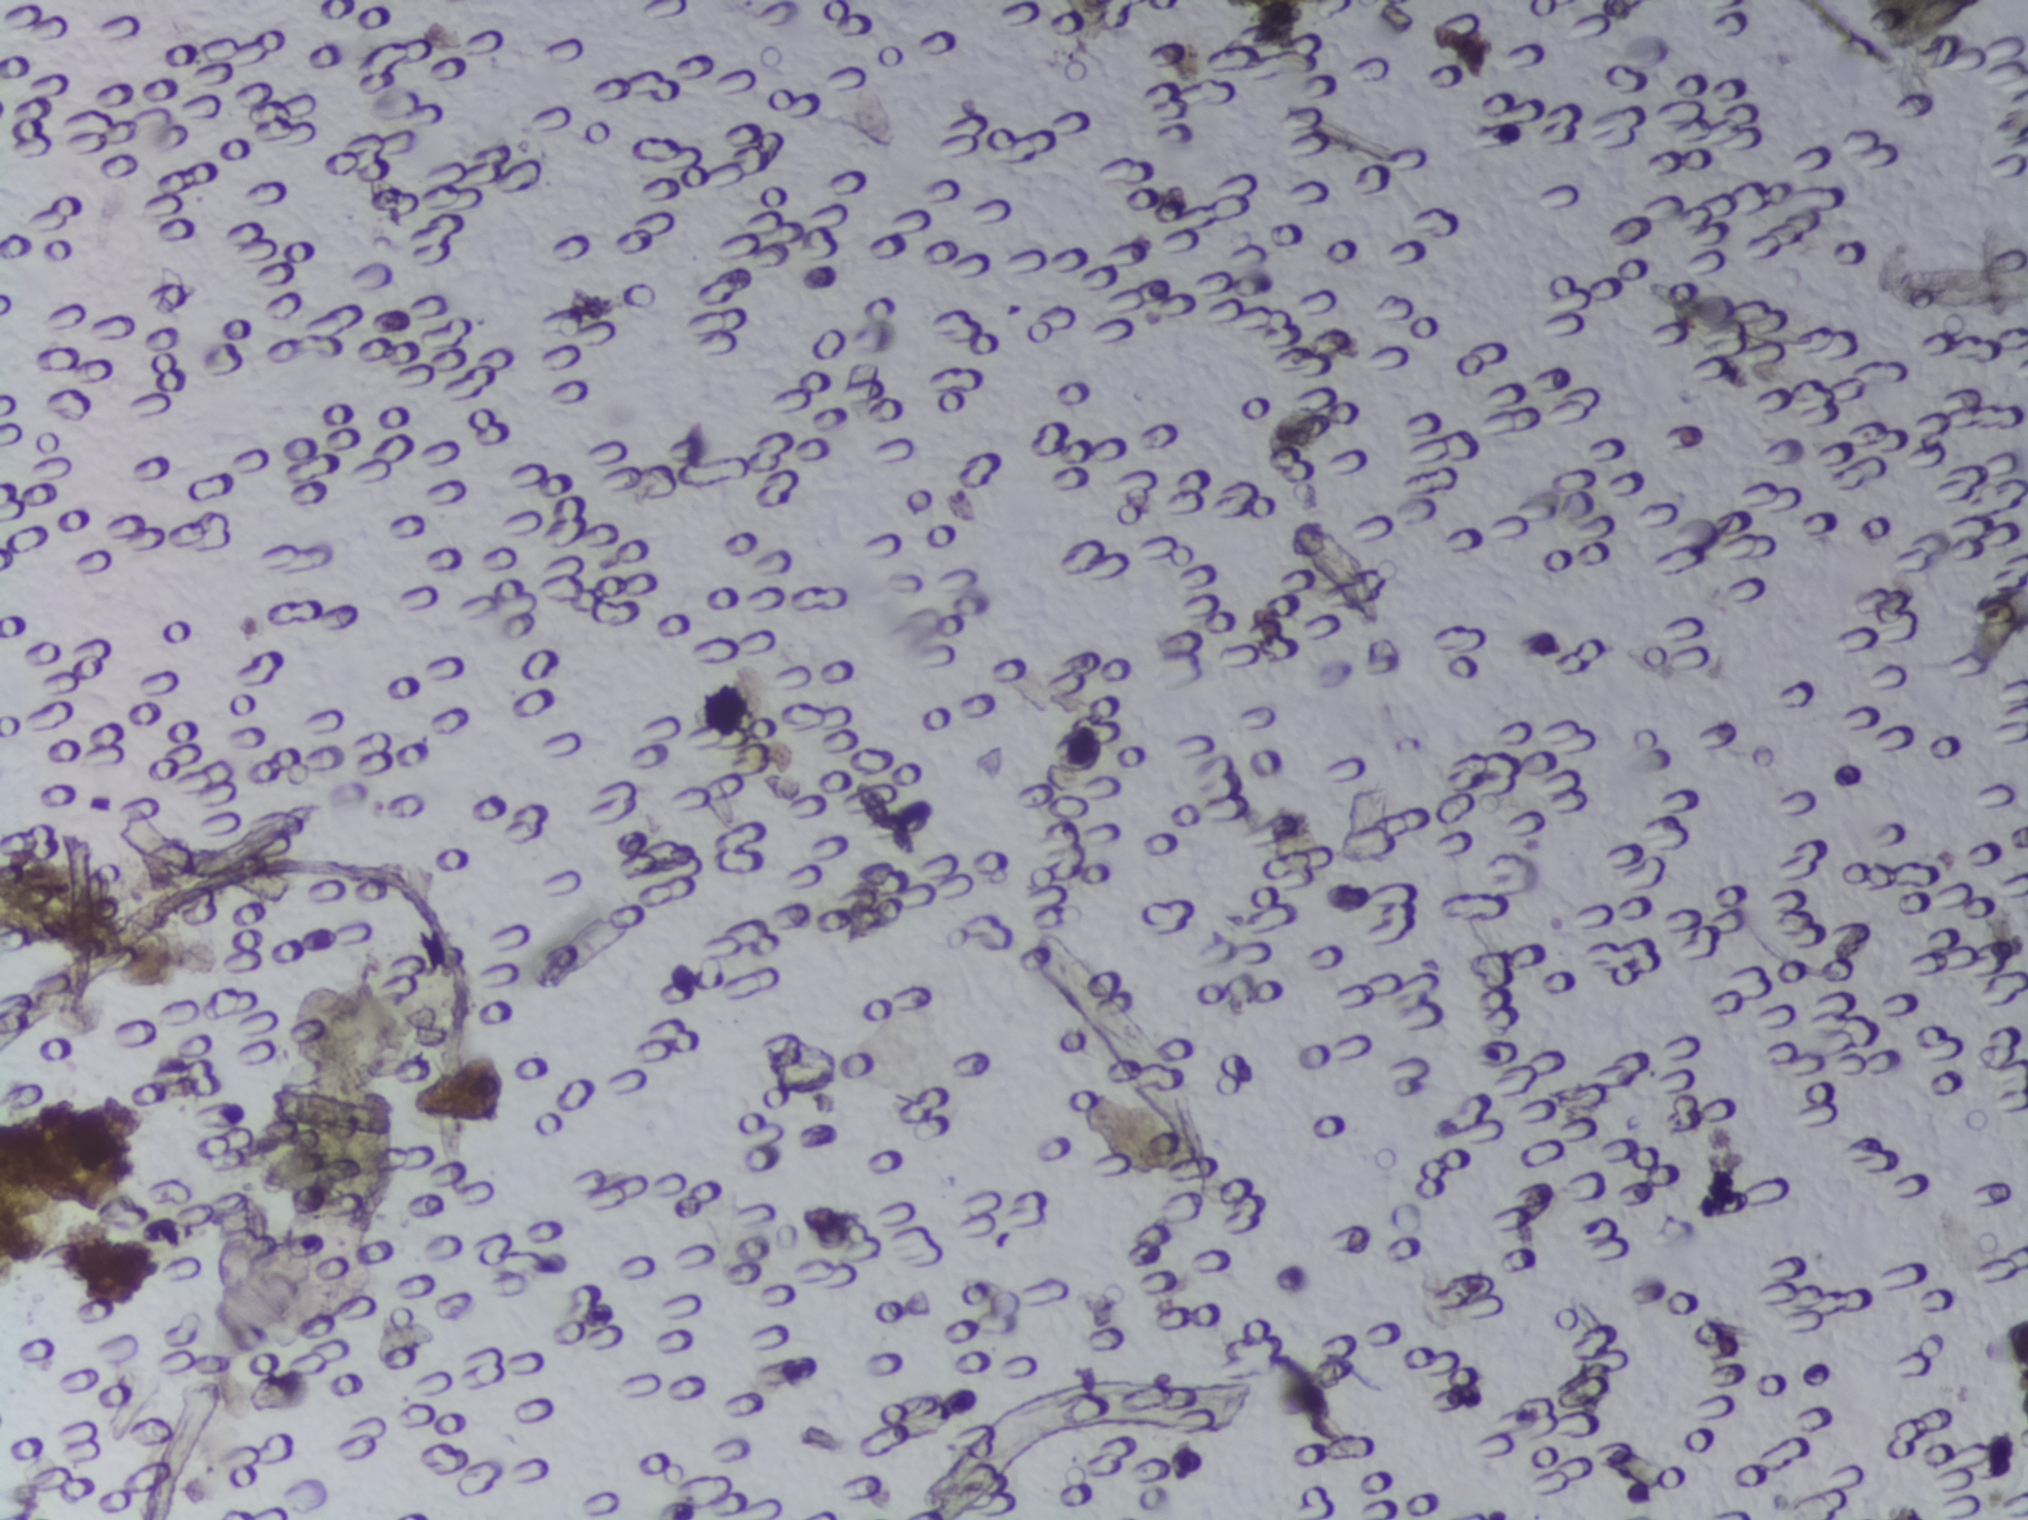
Urine filtration membrane under a 4× objective, photographed by an automated digital microscope.
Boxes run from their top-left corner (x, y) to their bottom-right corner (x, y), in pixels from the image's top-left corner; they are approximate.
No area of this image was outlined as a Schistosoma egg.